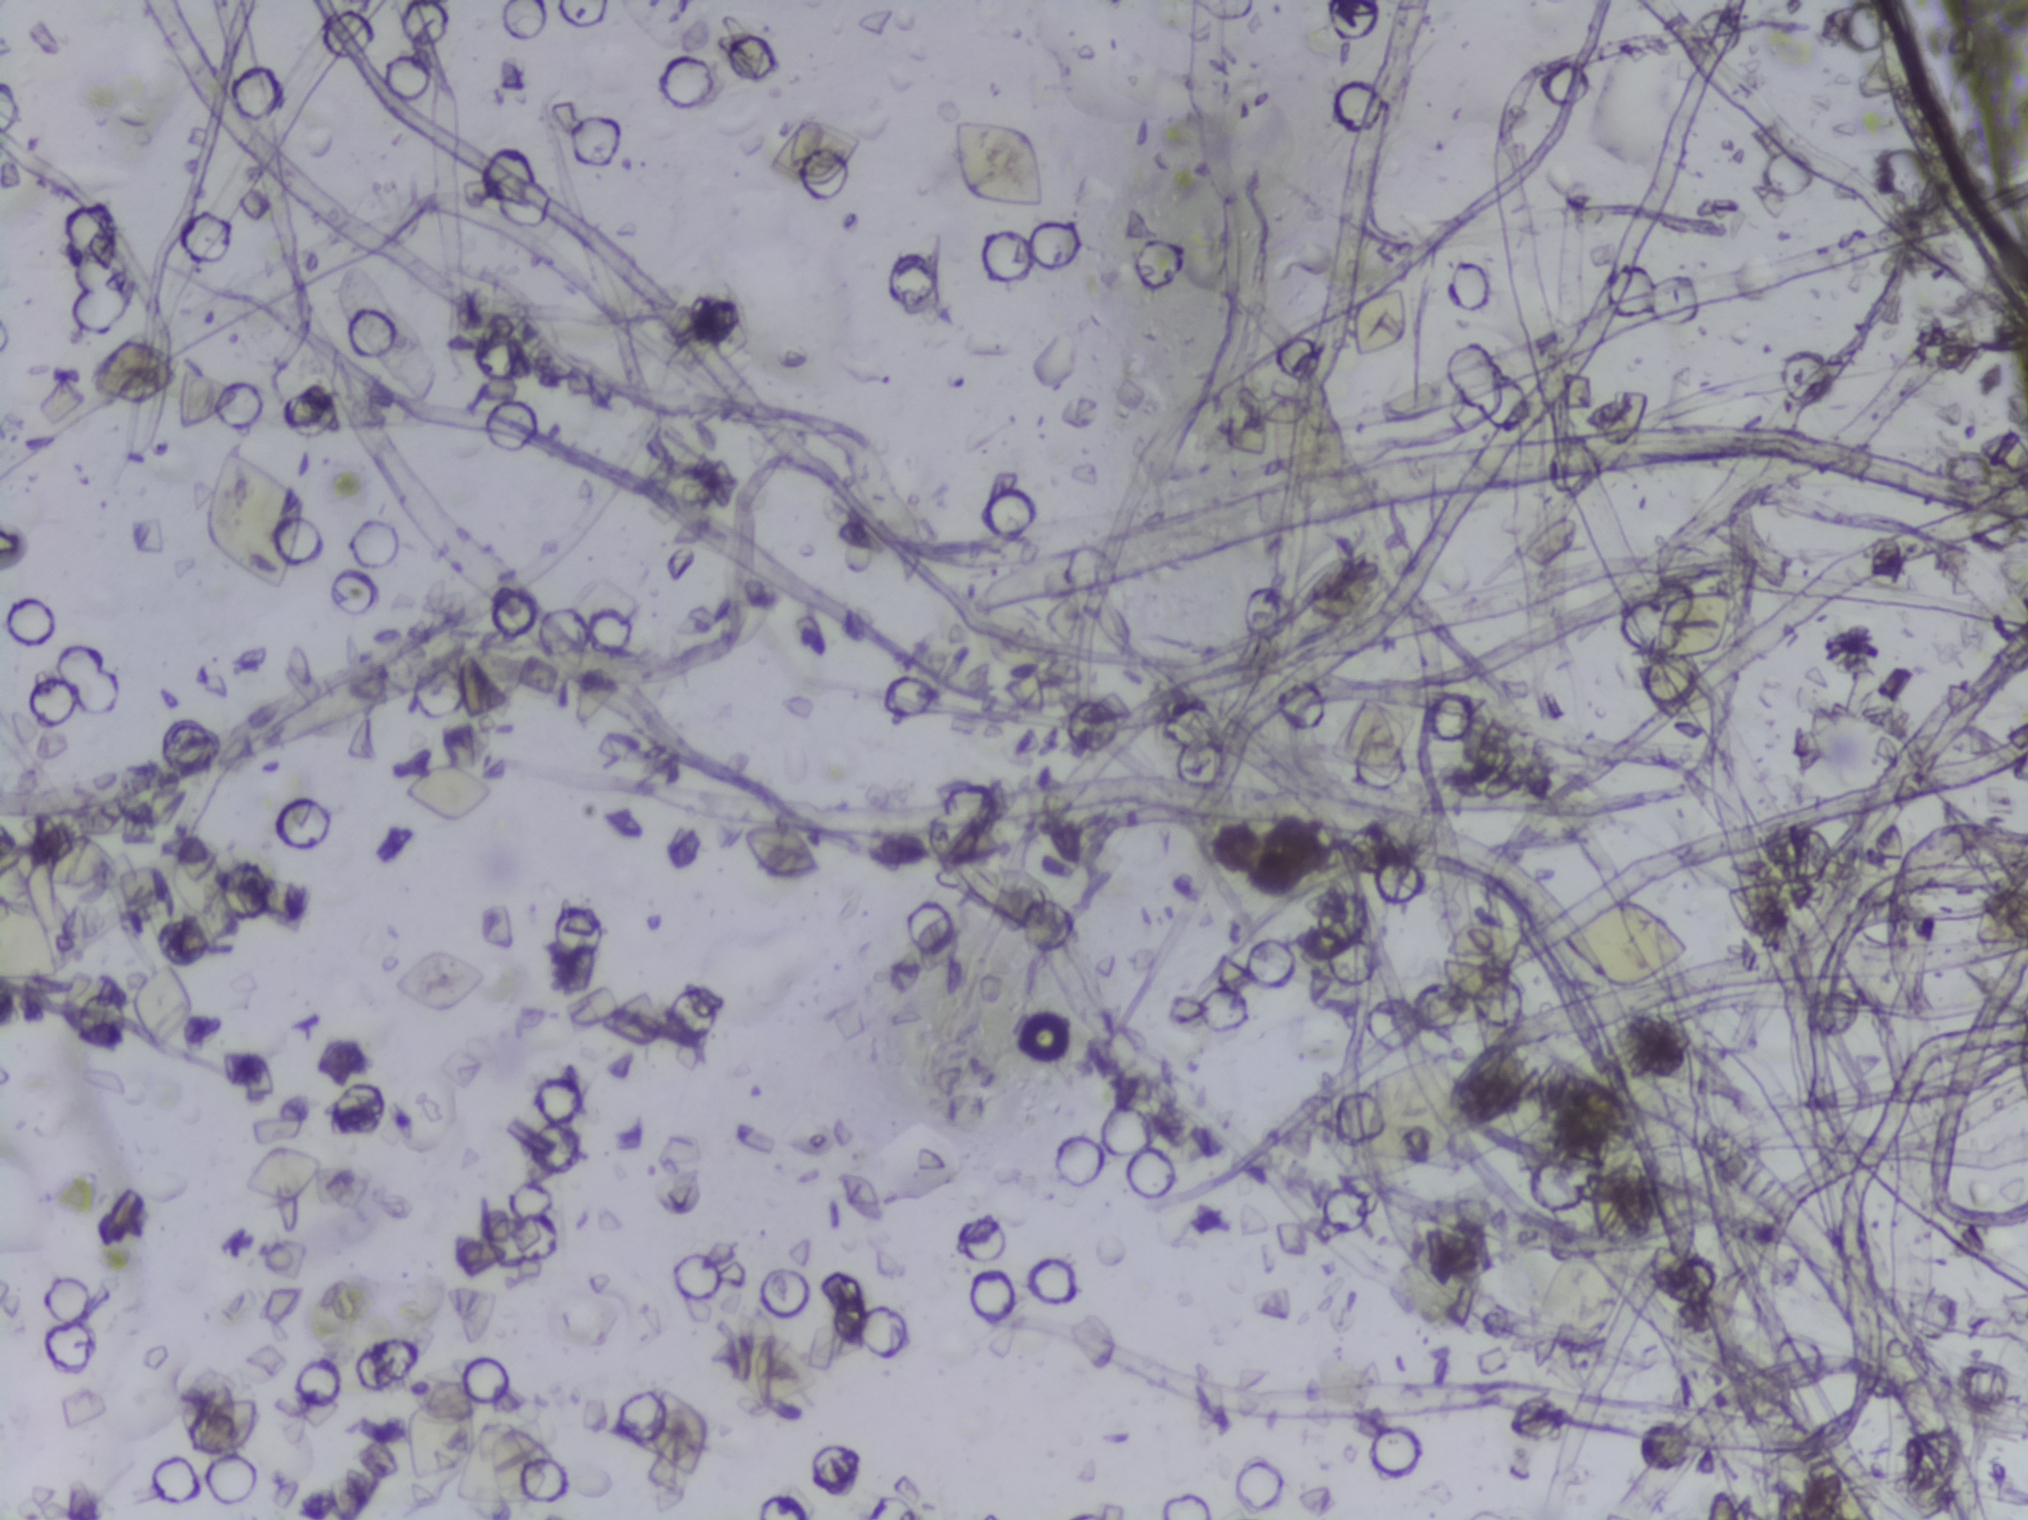
Urine filter membrane photographed through a 4× microscope objective.
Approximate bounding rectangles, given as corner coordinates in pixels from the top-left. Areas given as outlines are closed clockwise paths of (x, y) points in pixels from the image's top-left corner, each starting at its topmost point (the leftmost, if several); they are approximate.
The expert annotation outlines no Schistosoma egg in this image.